One field of view of a urine filter membrane, 4× objective, 2028 × 1520 pixels. Field of view: about 1.5 mm wide and 1.1 mm high.
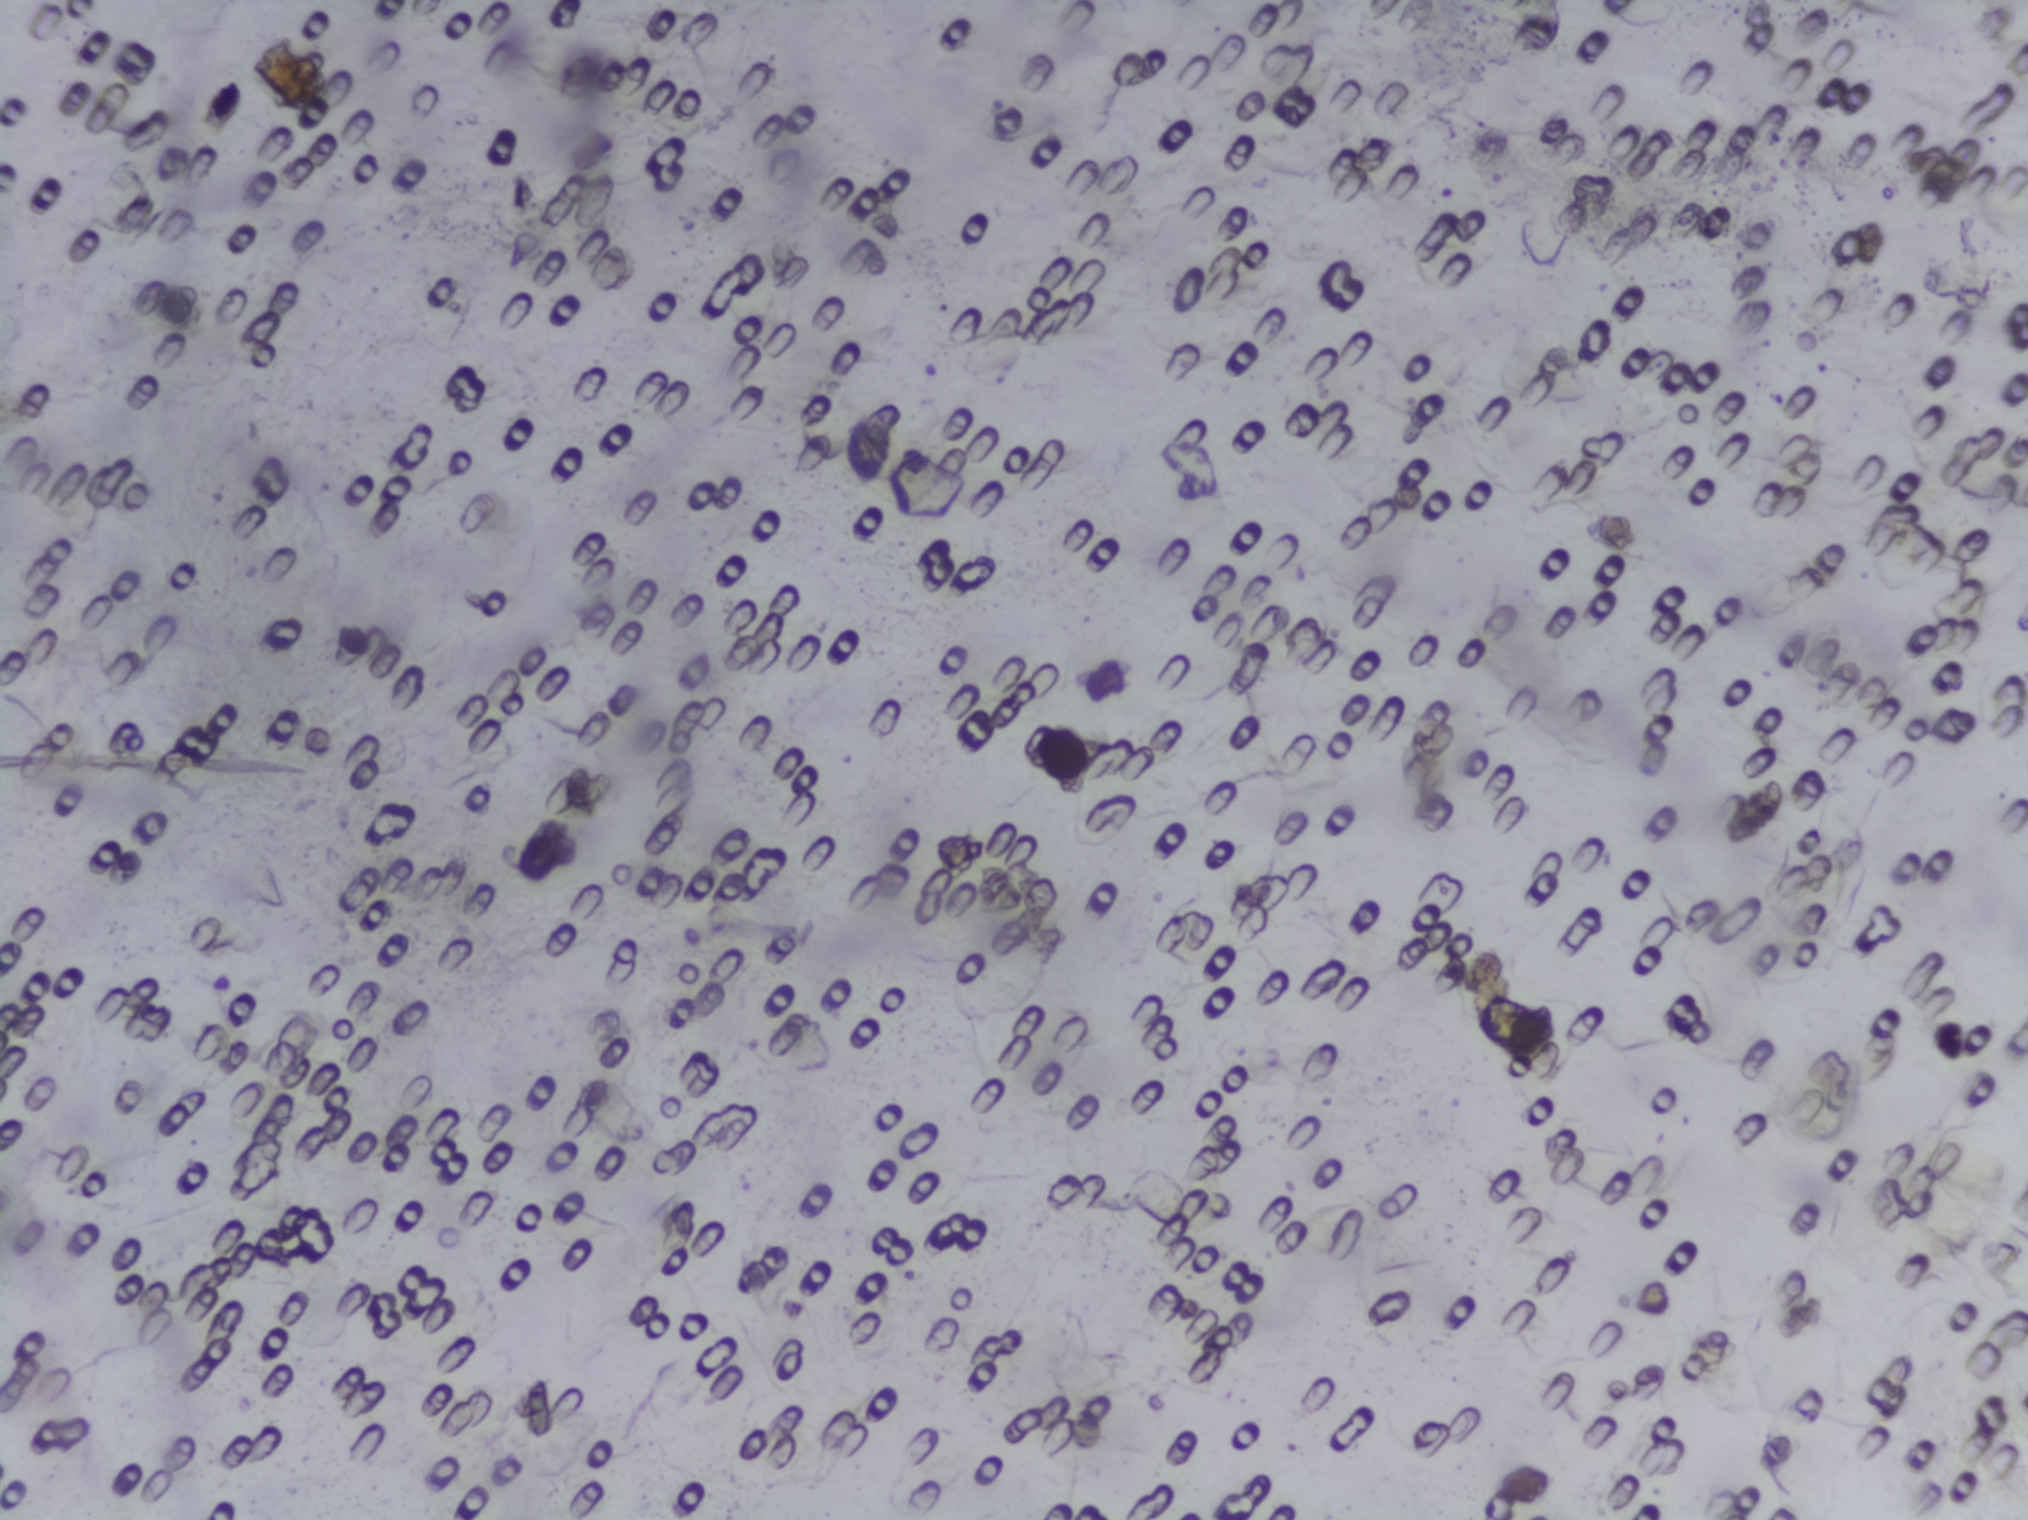
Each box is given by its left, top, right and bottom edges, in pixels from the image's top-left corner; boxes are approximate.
Schistosoma eggs: none outlined.